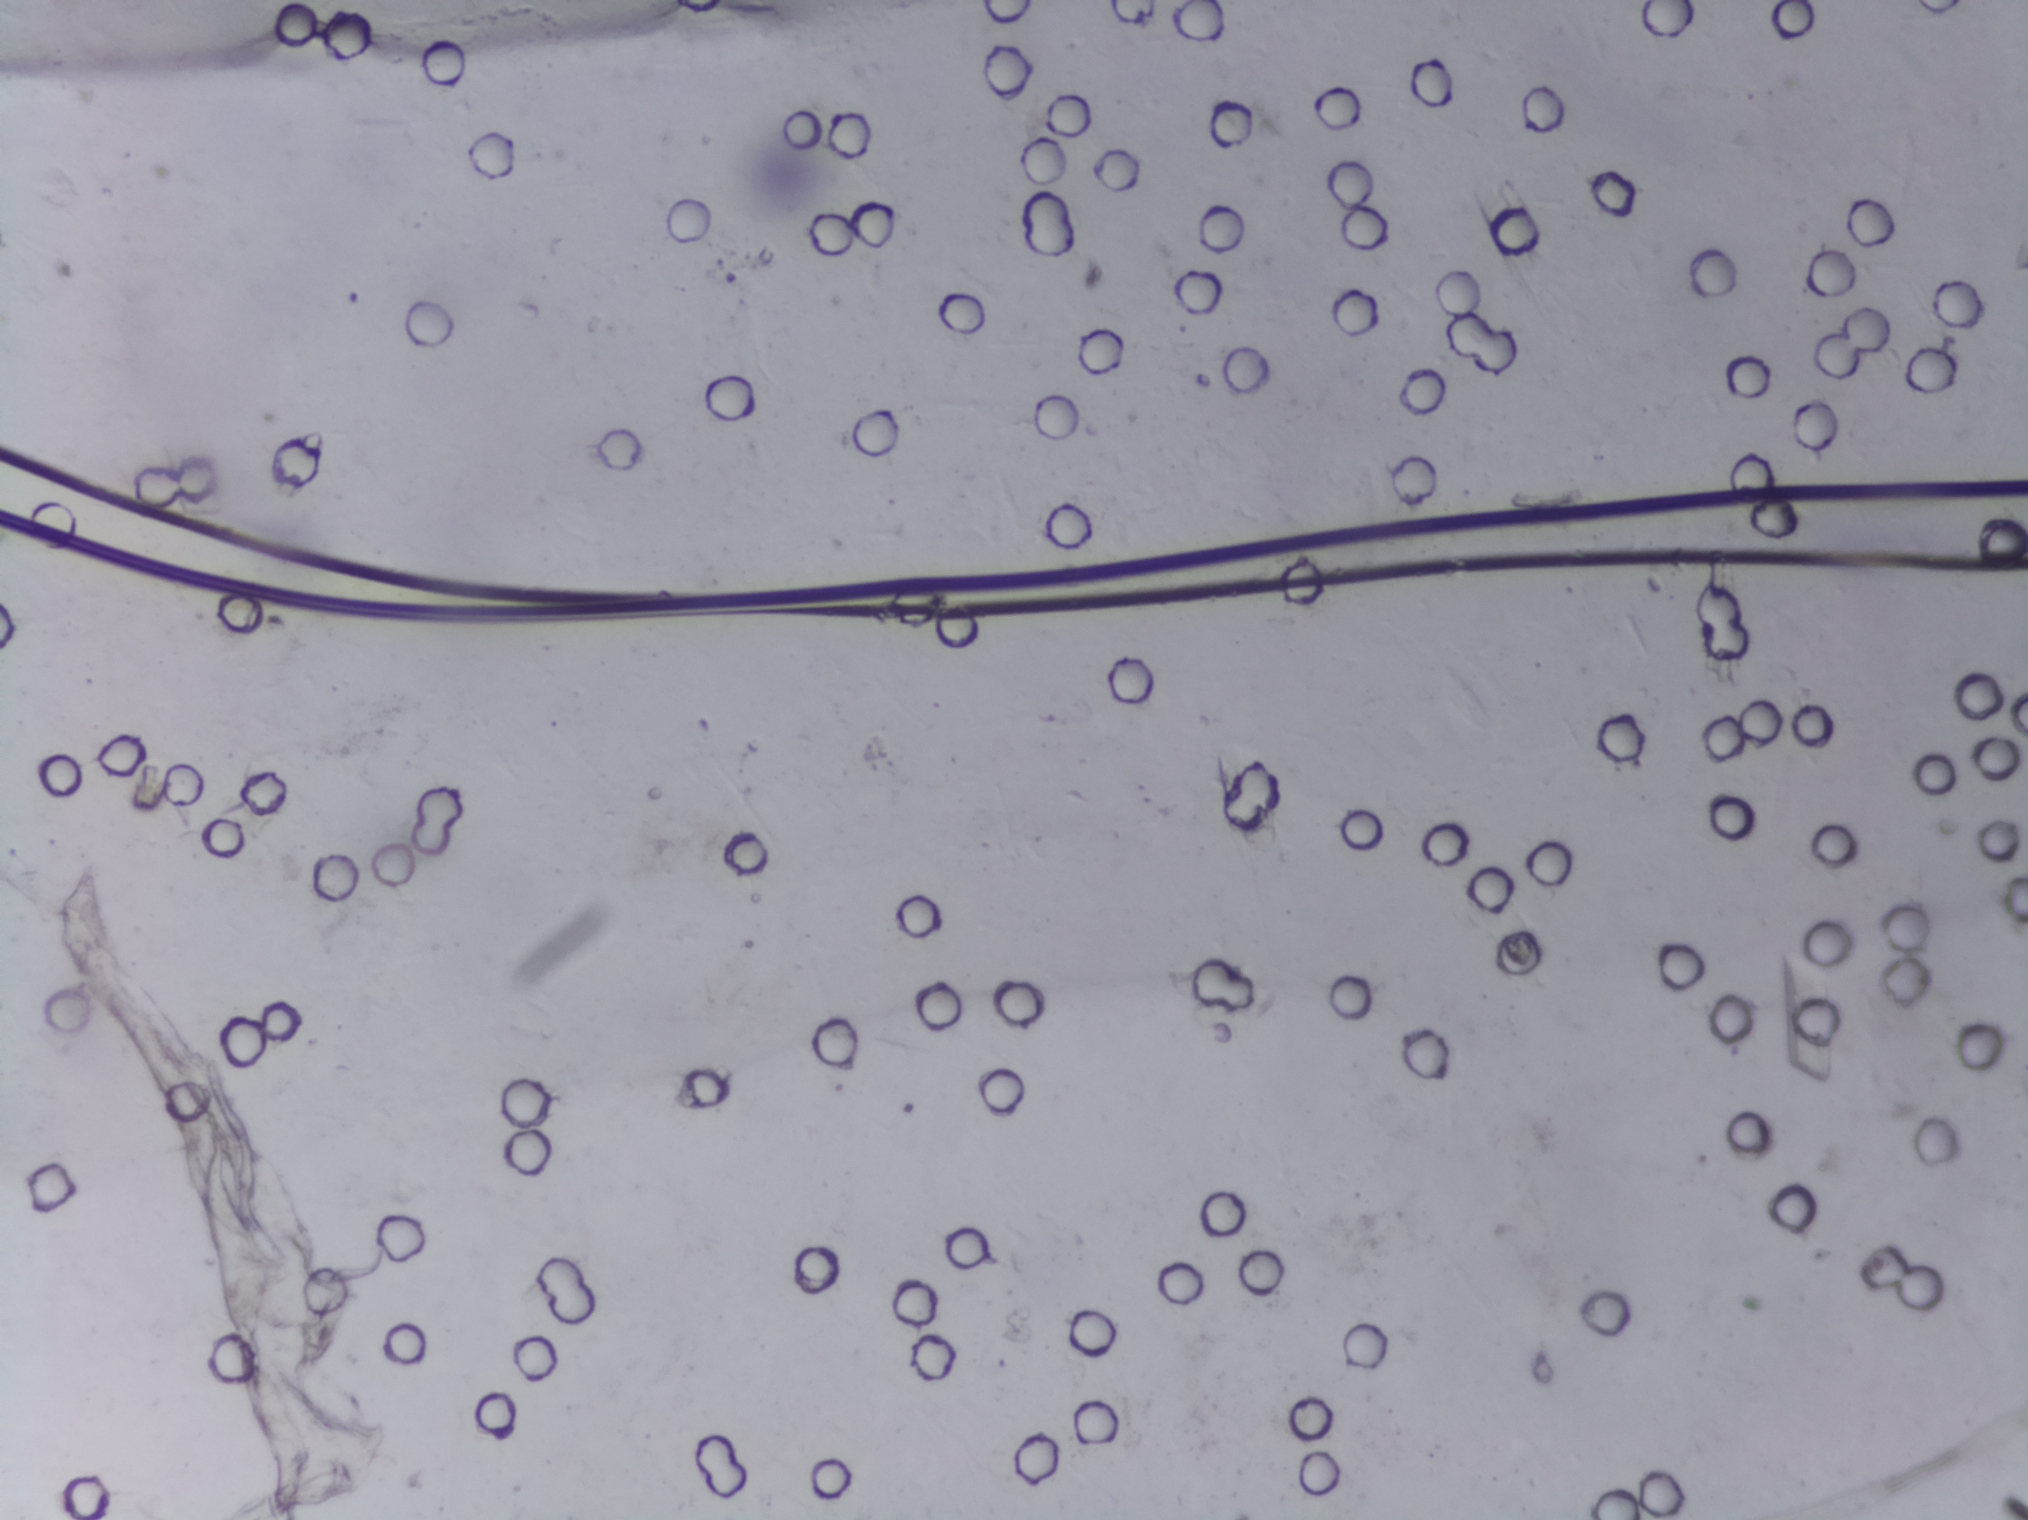
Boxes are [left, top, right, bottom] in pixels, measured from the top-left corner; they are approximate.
Schistosoma eggs: none outlined.
Urine filter membrane photographed through a 4× microscope objective.